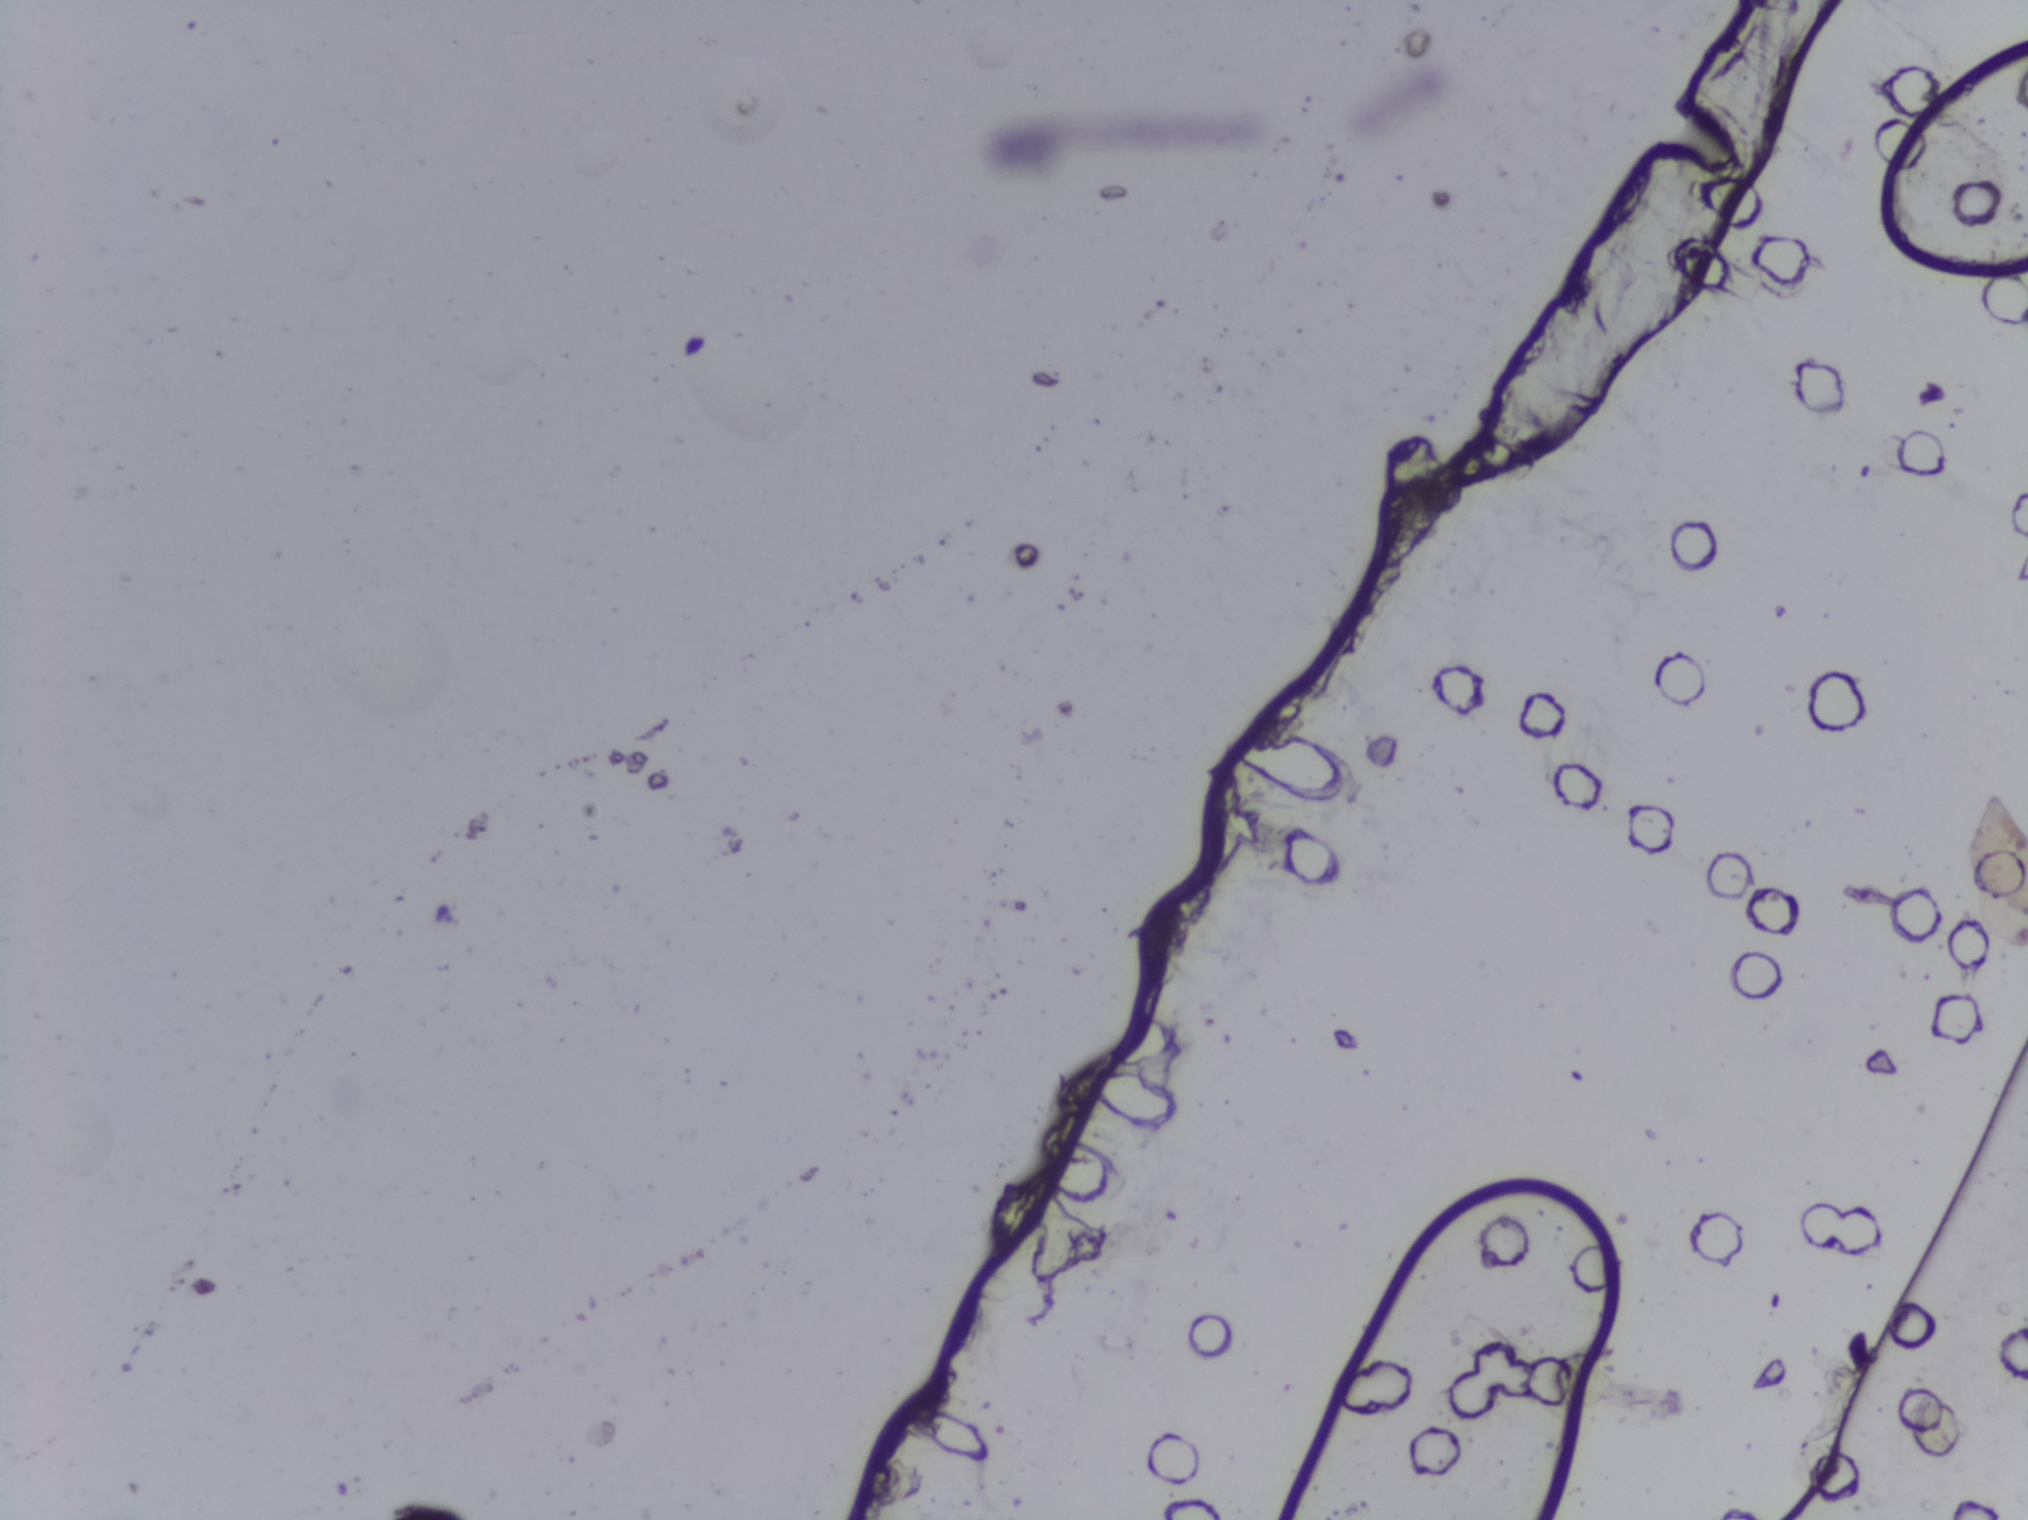
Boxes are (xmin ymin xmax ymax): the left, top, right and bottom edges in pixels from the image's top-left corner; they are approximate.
No area of this image was outlined as a Schistosoma egg.
Microscope photograph (4× objective) of a membrane that a urine sample was filtered through. The image covers about 1.5 × 1.1 mm of the membrane.